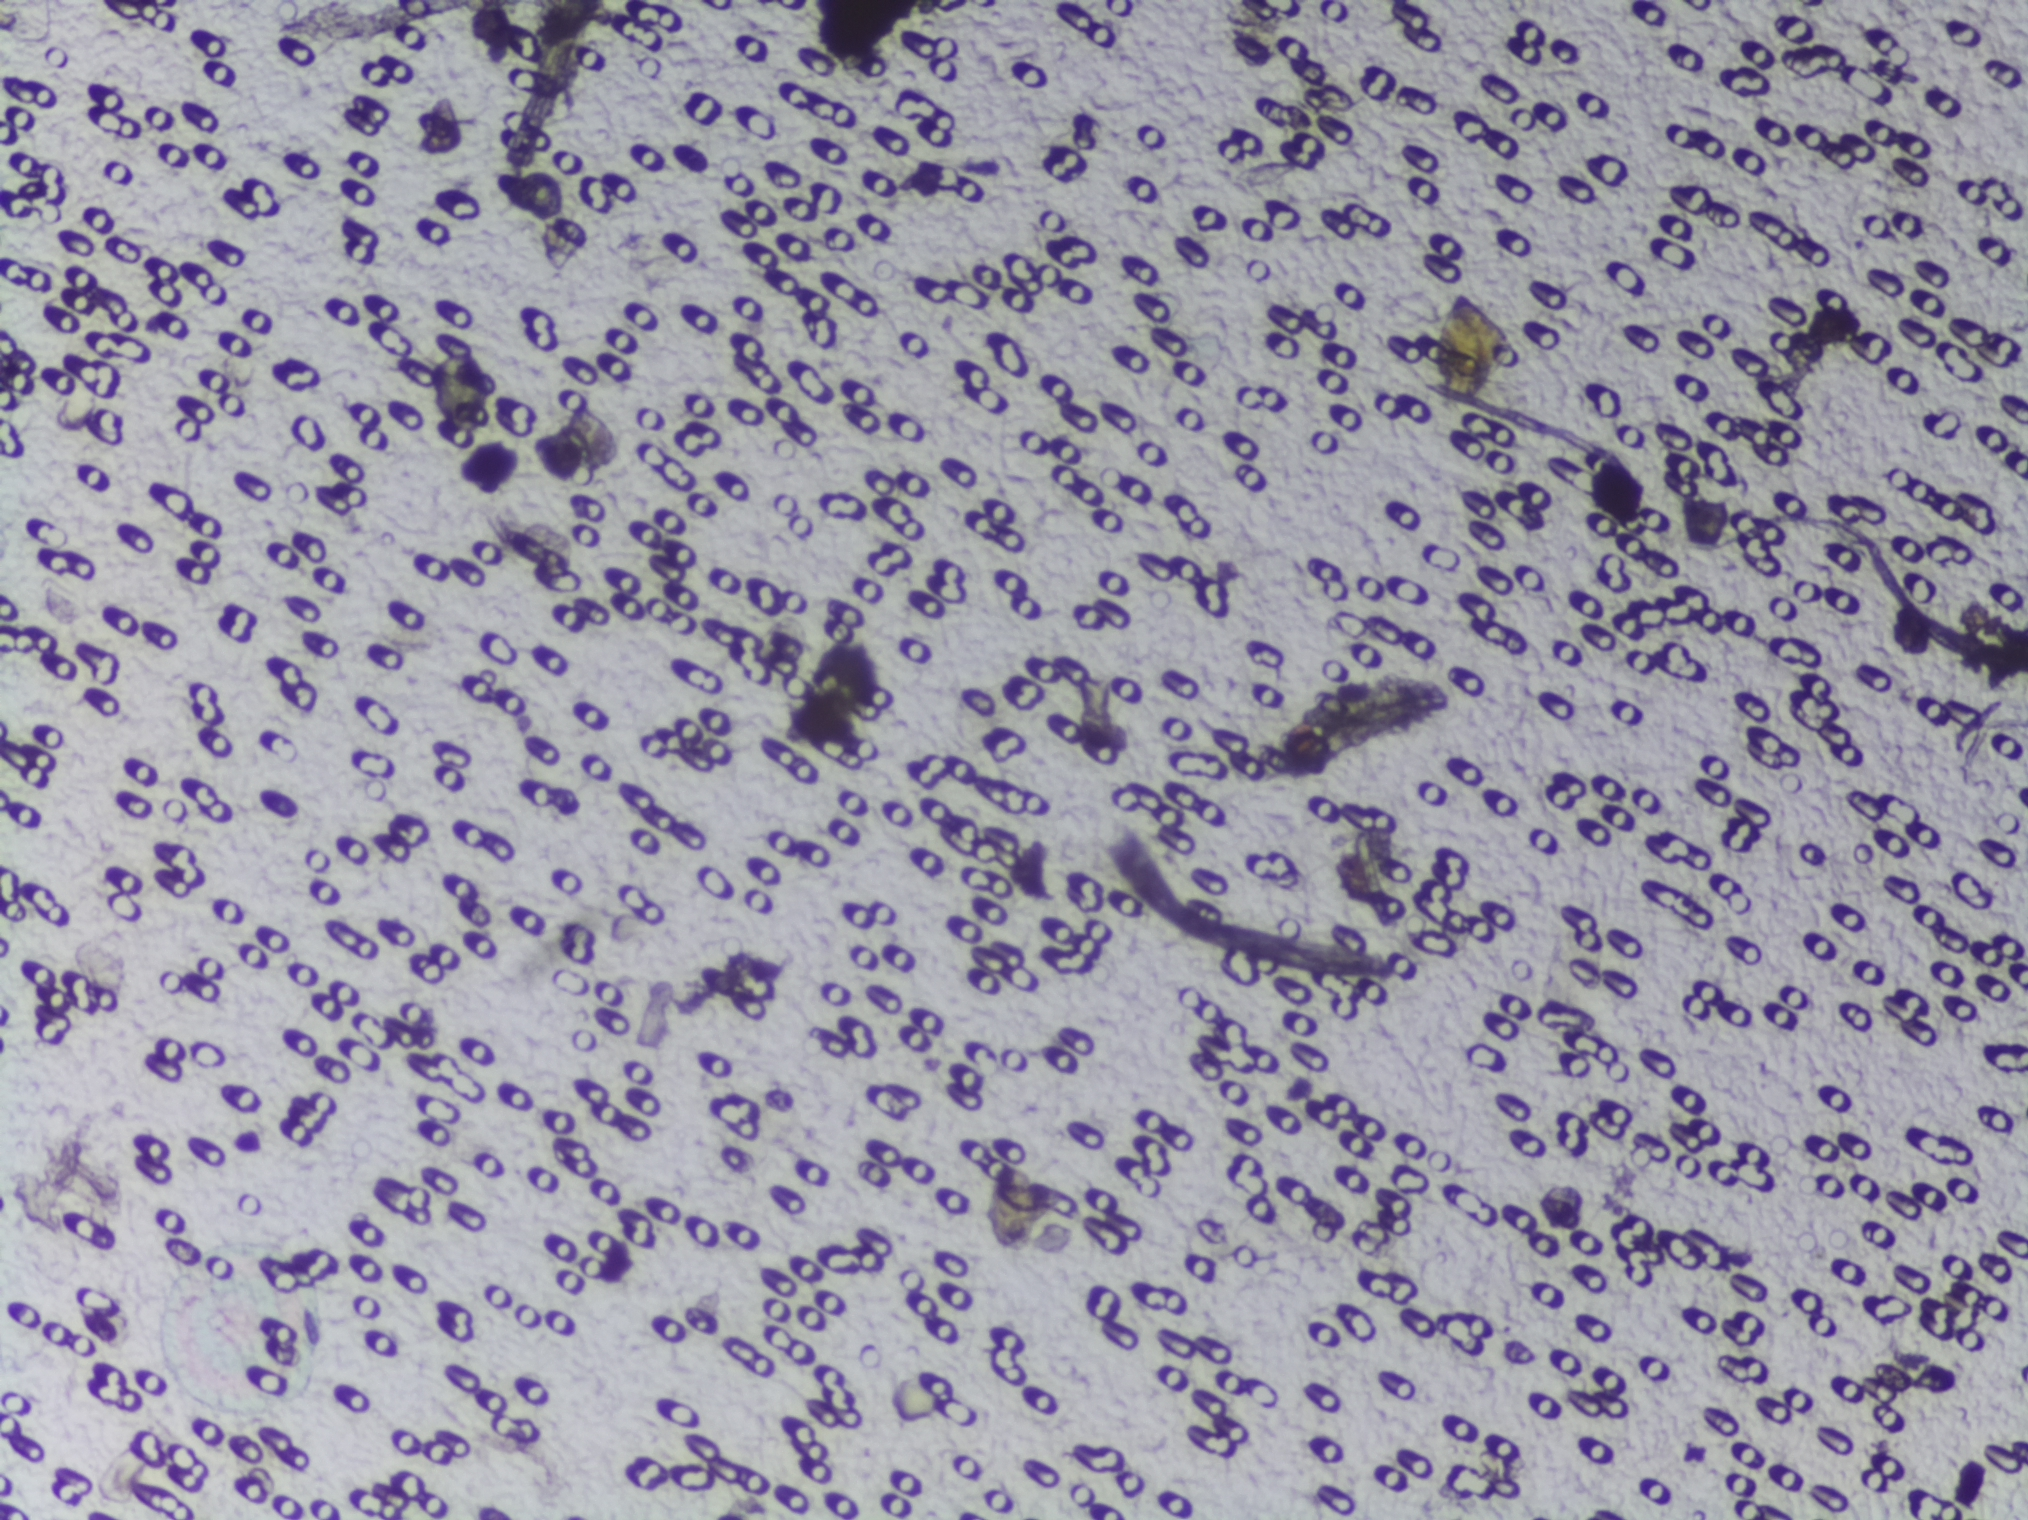
Photomicrograph of a urine filtration membrane, 4× objective. Field of view: about 1.5 mm wide and 1.1 mm high.
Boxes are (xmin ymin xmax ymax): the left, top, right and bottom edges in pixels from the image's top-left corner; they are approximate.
Three areas of this image are outlined as Schistosoma eggs, from left to right: (xmin=427 ymin=342 xmax=492 ymax=442); (xmin=982 ymin=1158 xmax=1069 ymax=1253); (xmin=1431 ymin=287 xmax=1514 ymax=400). A single outlined area may contain several eggs.